Photograph from an automated digital microscope: urine filter membrane, 4× objective.
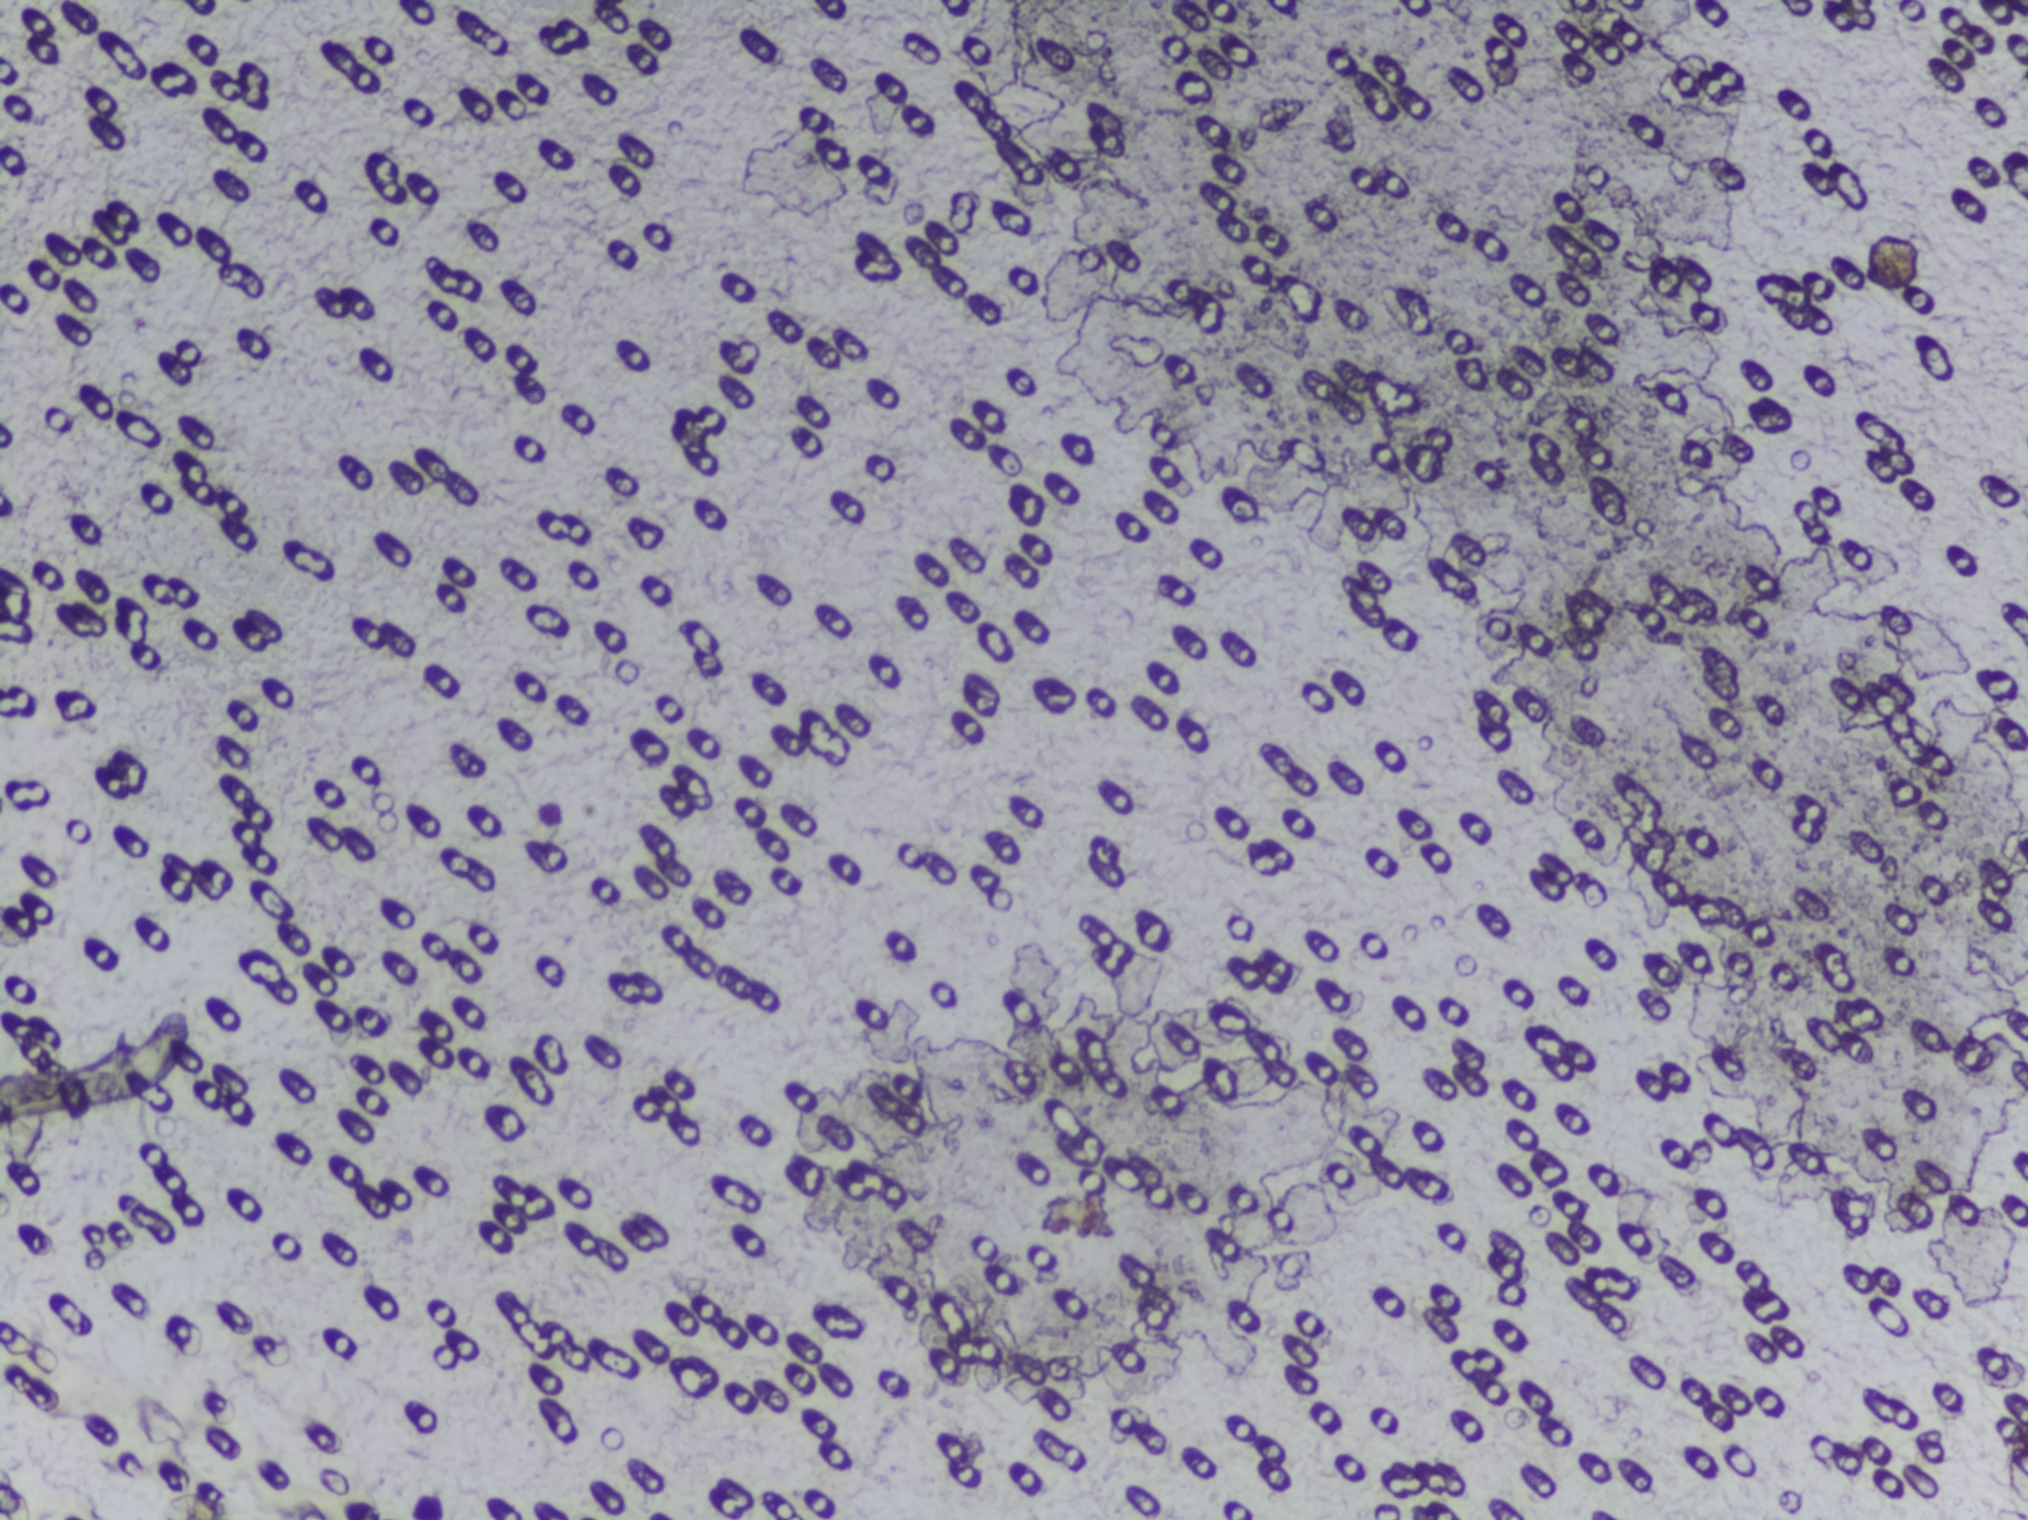
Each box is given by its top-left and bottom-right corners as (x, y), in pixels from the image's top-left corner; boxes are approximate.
Schistosoma eggs: none outlined.